Microscope photograph (4× objective) of a membrane that a urine sample was filtered through. The field of view is about 1.5 mm × 1.1 mm.
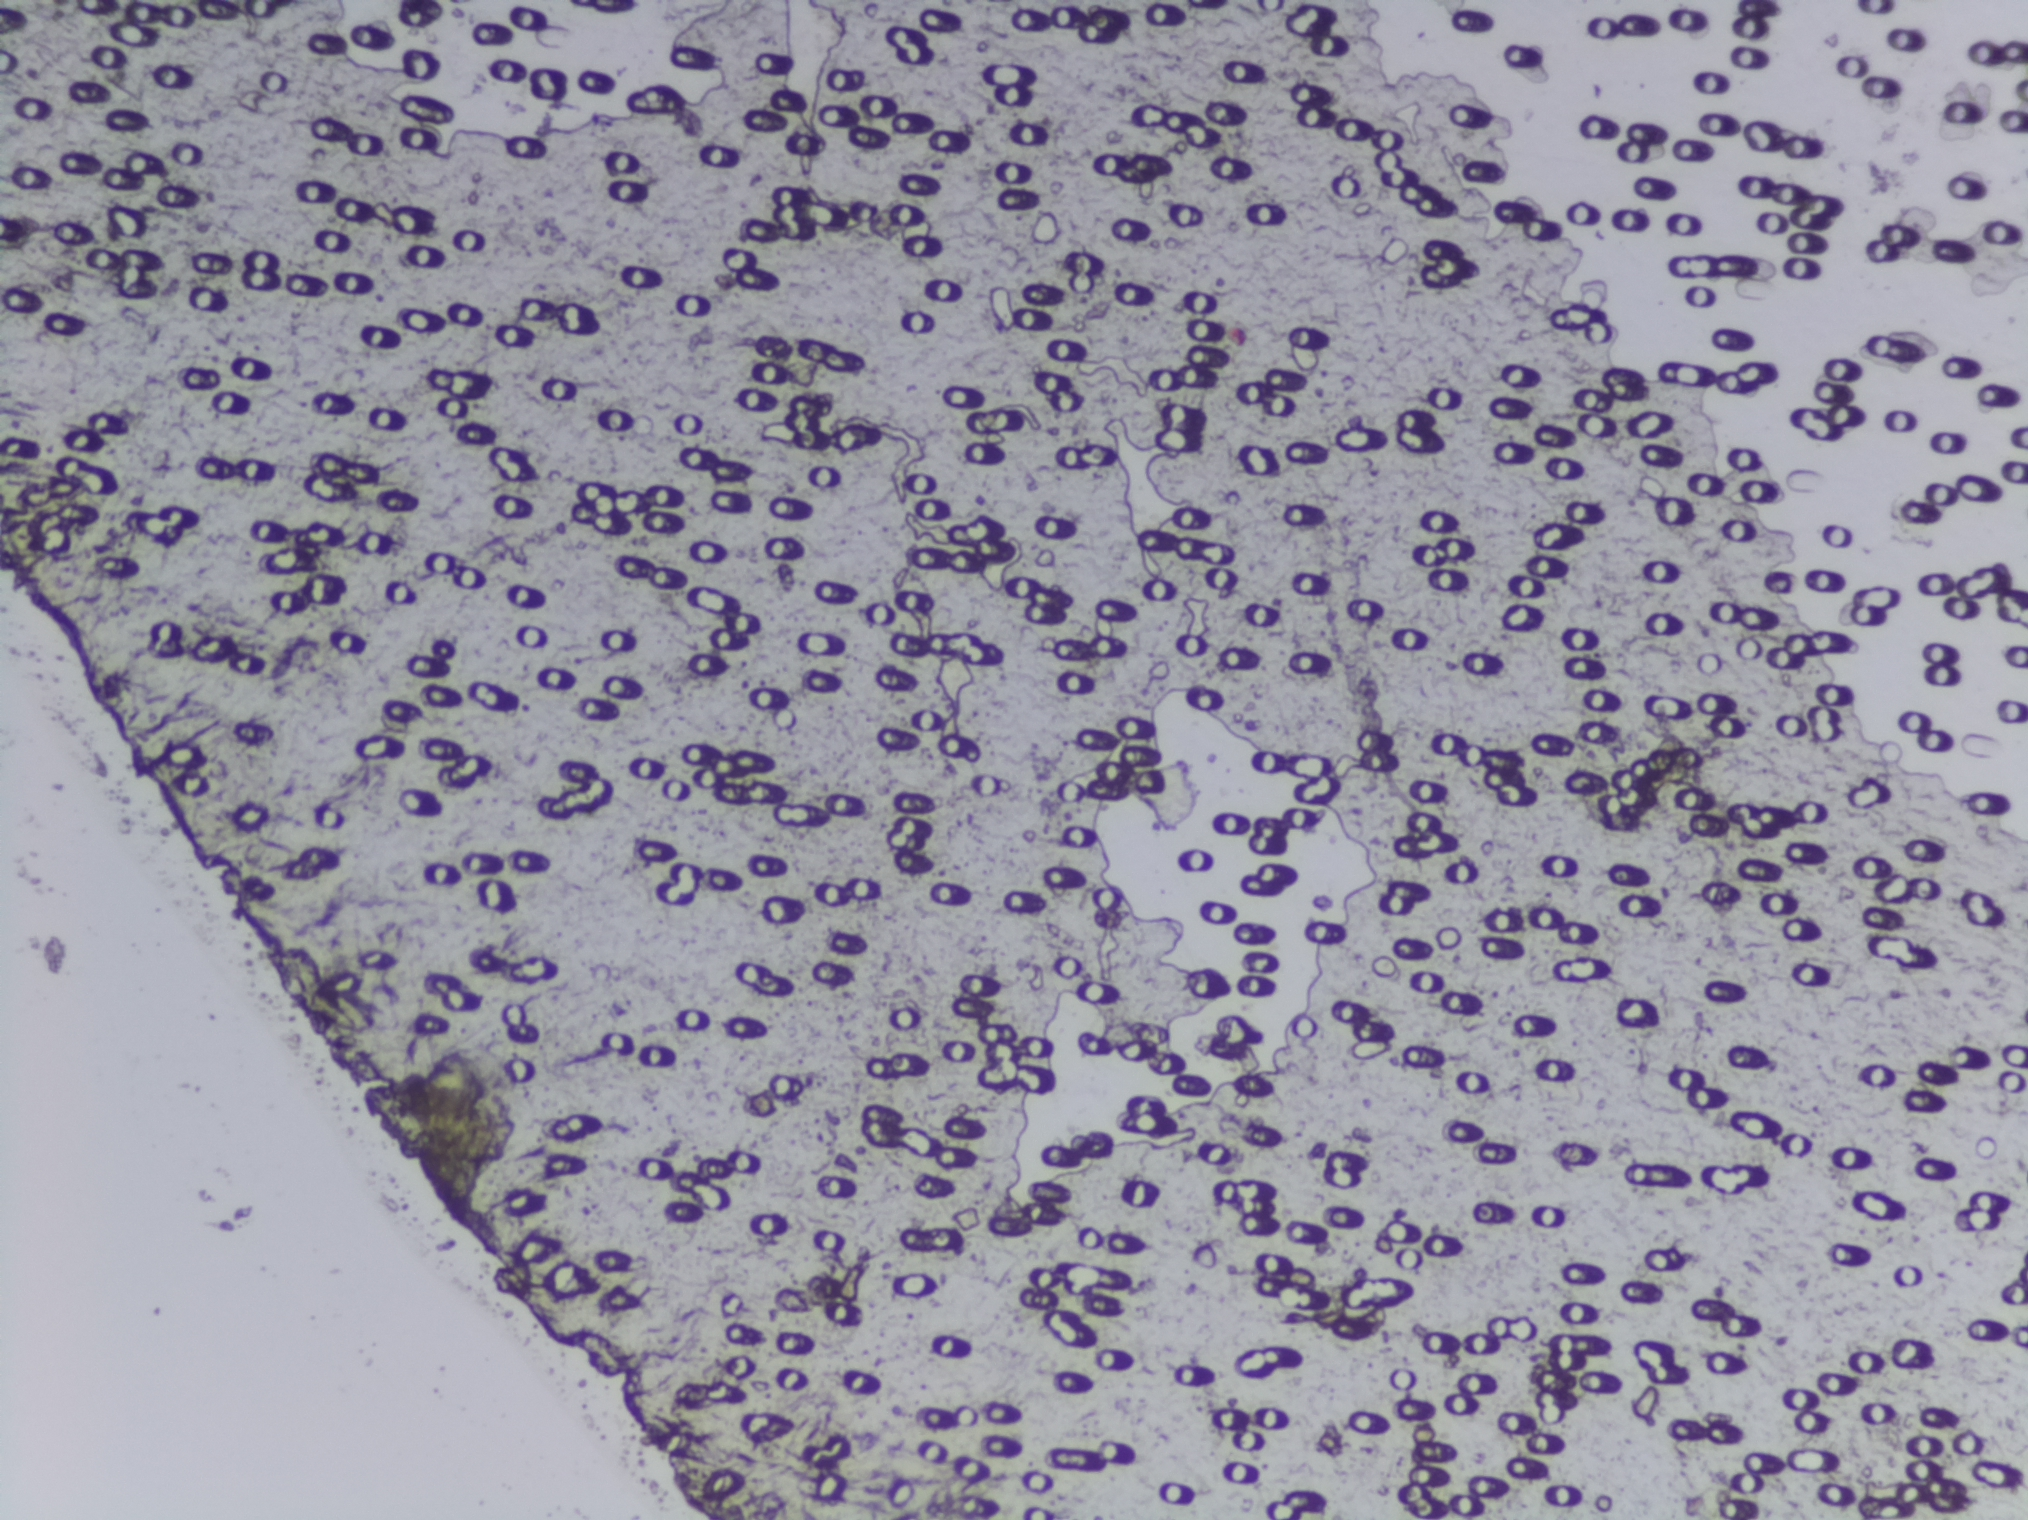
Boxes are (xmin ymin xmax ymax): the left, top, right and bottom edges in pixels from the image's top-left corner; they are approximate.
Schistosoma eggs are outlined in one area of this image: (xmin=400 ymin=1047 xmax=506 ymax=1220). Eggs that touch can end up inside the same outlined area. Any one outlined egg may, rarely, be S. mansoni rather than S. haematobium.